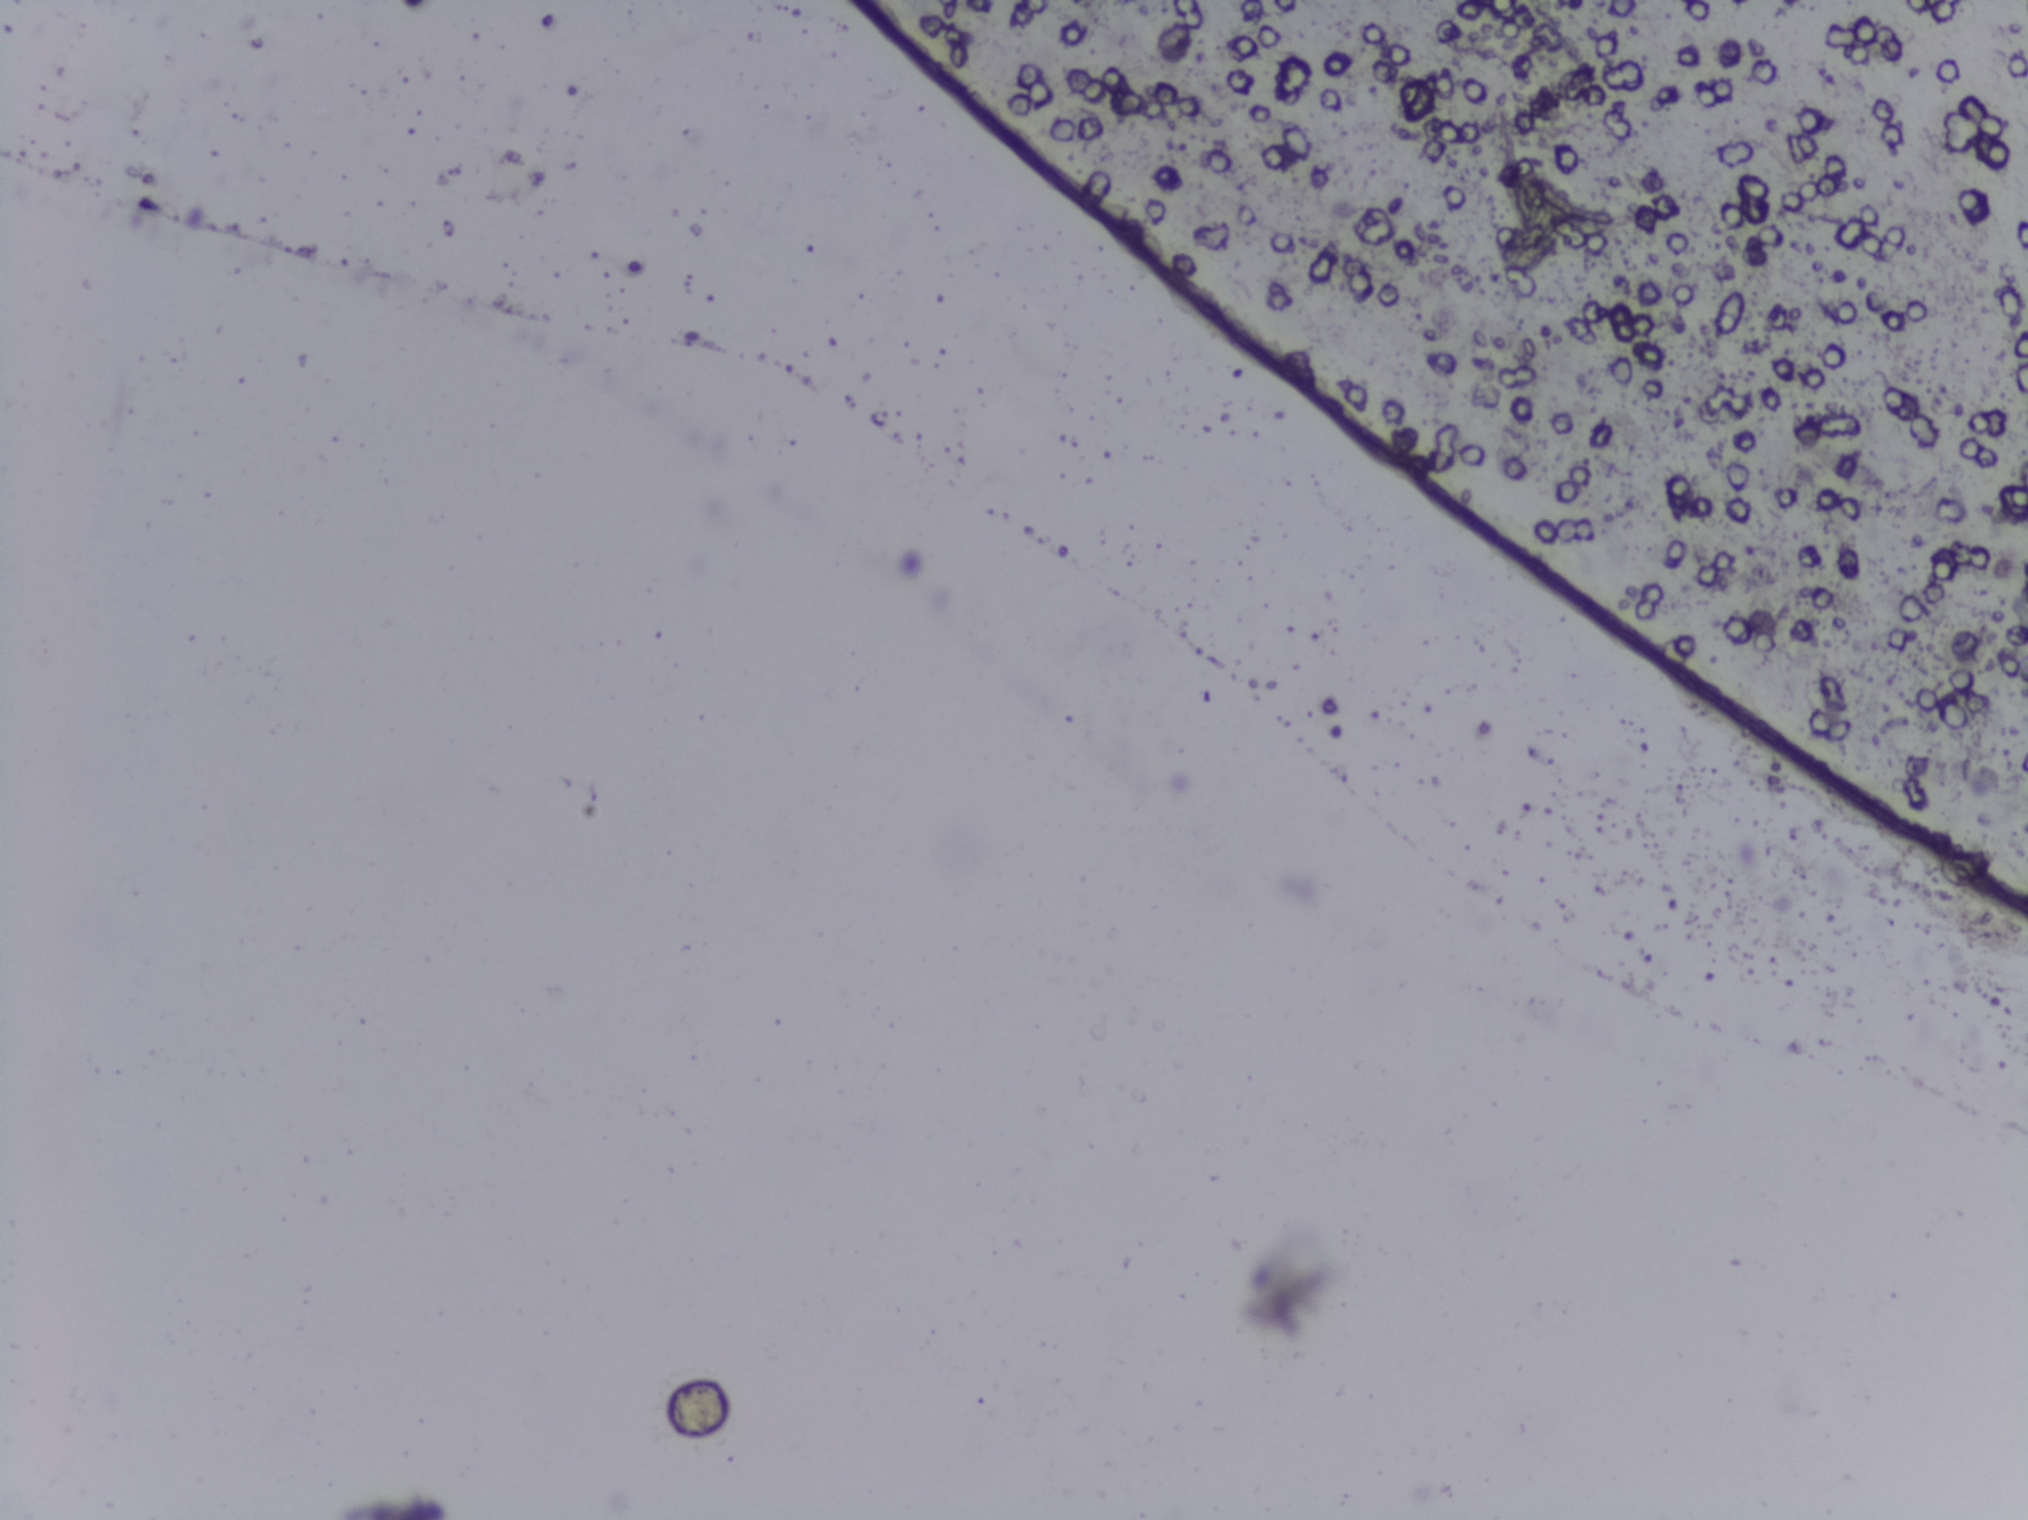
Photograph from an automated digital microscope: urine filter membrane, 4× objective.
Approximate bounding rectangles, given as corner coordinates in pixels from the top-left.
The expert annotation marks no Schistosoma egg in this field of view.